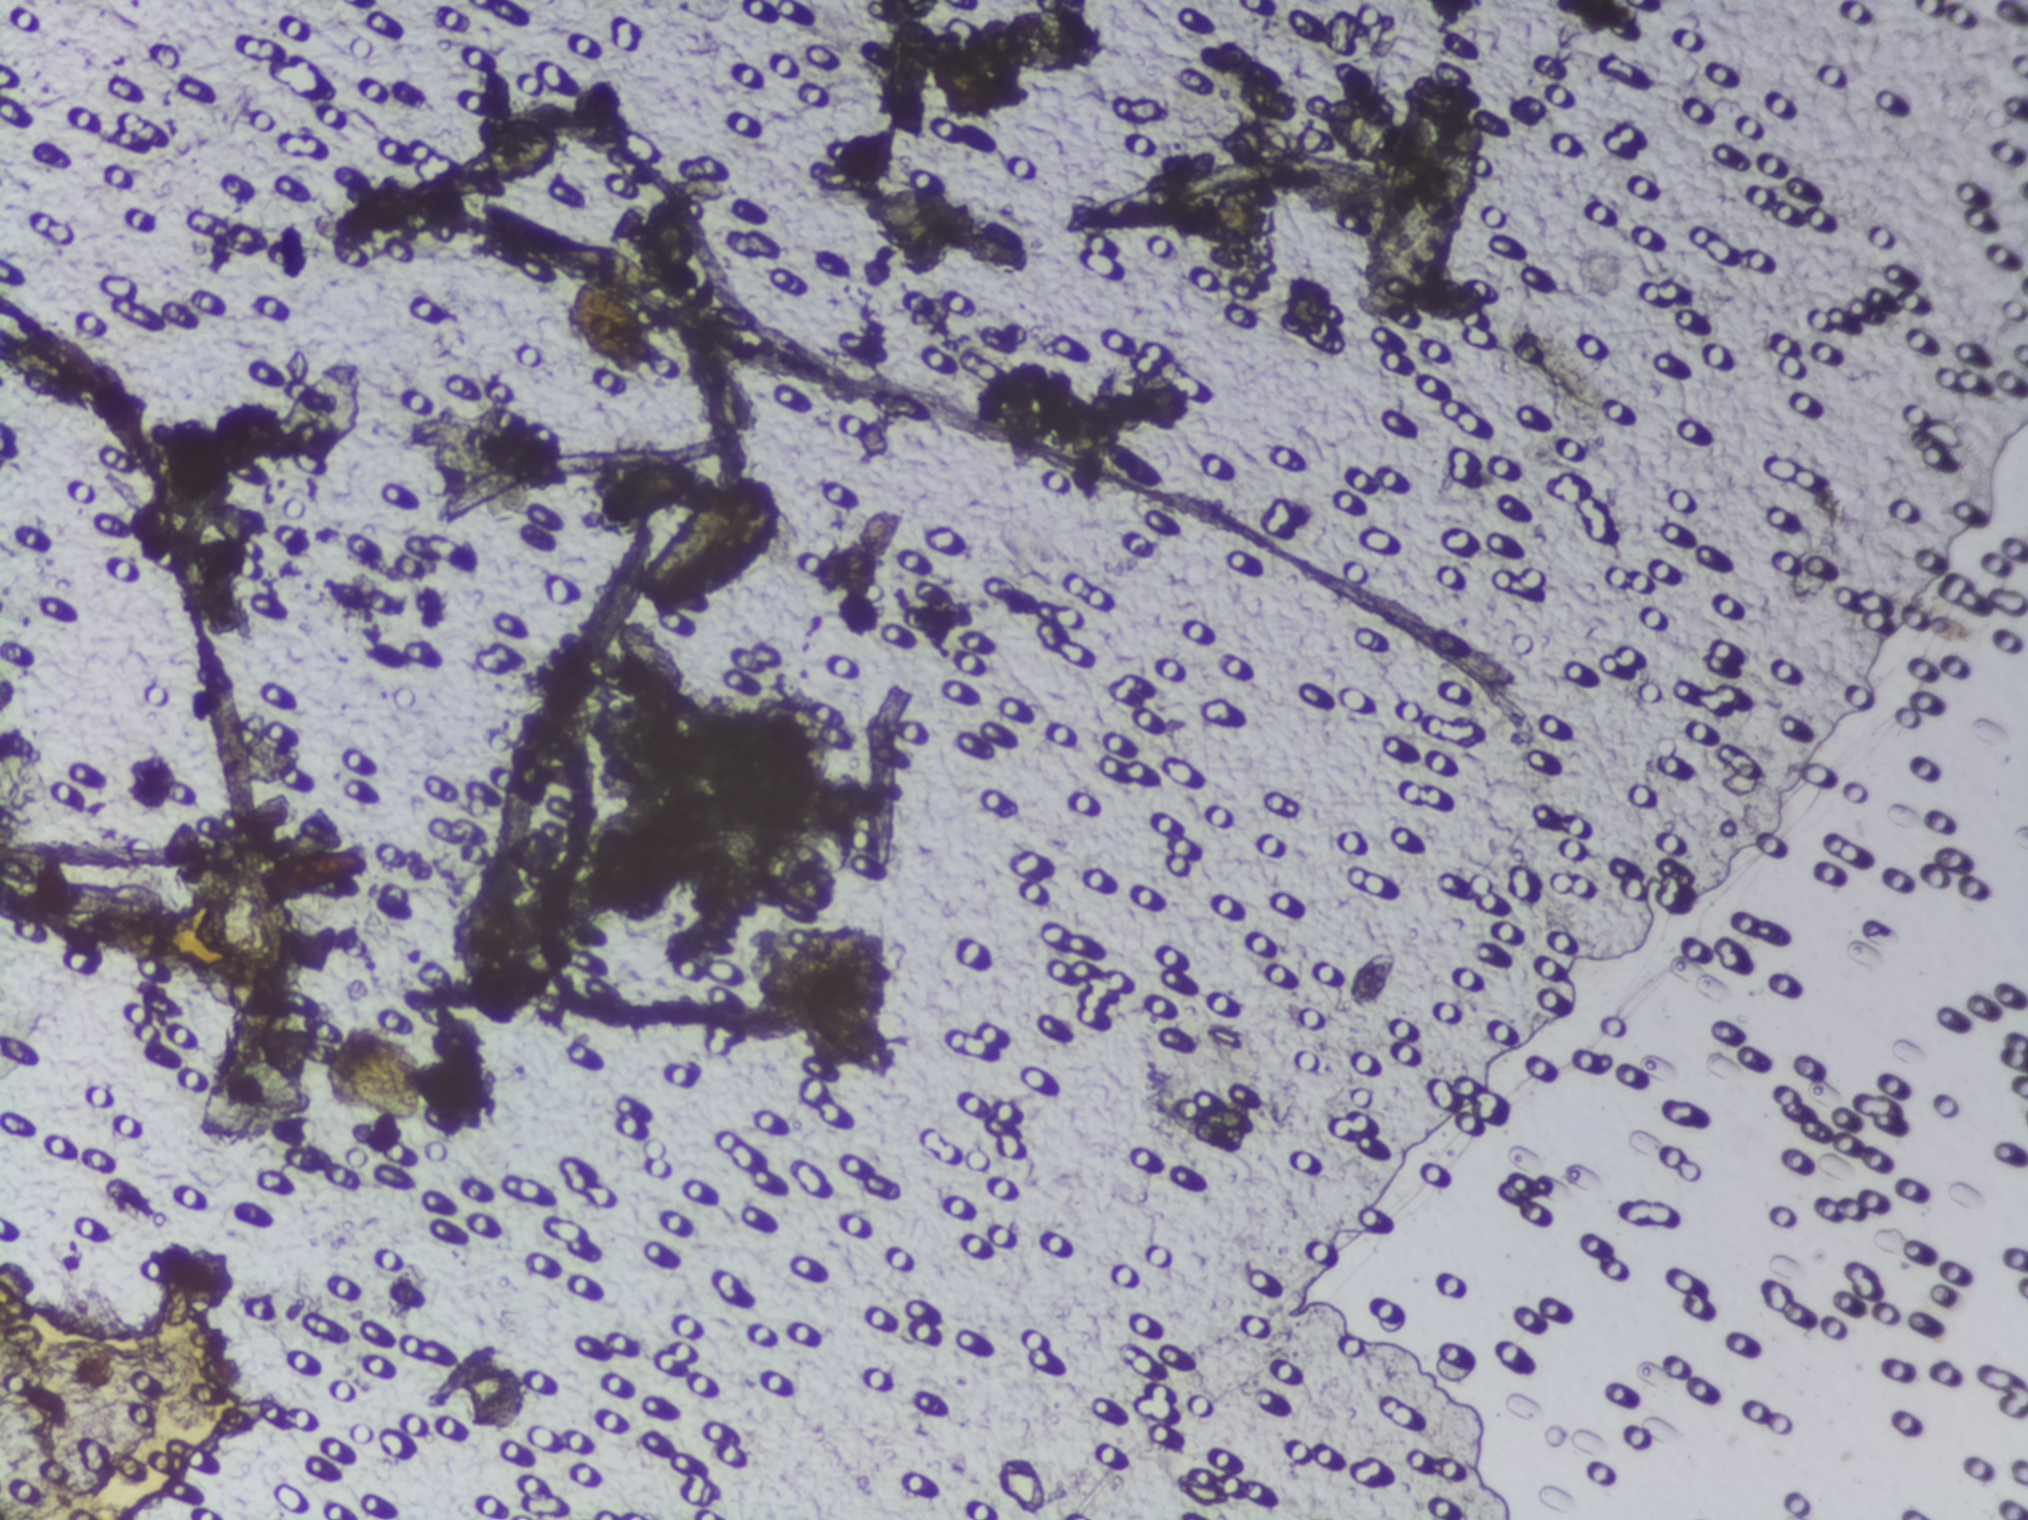
Photomicrograph of a urine filtration membrane, 4× objective.
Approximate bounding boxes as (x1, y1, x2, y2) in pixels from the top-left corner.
Findings: one area outlined as Schistosoma eggs. Location: (591, 462, 695, 525). Eggs that touch can end up inside the same outlined area.